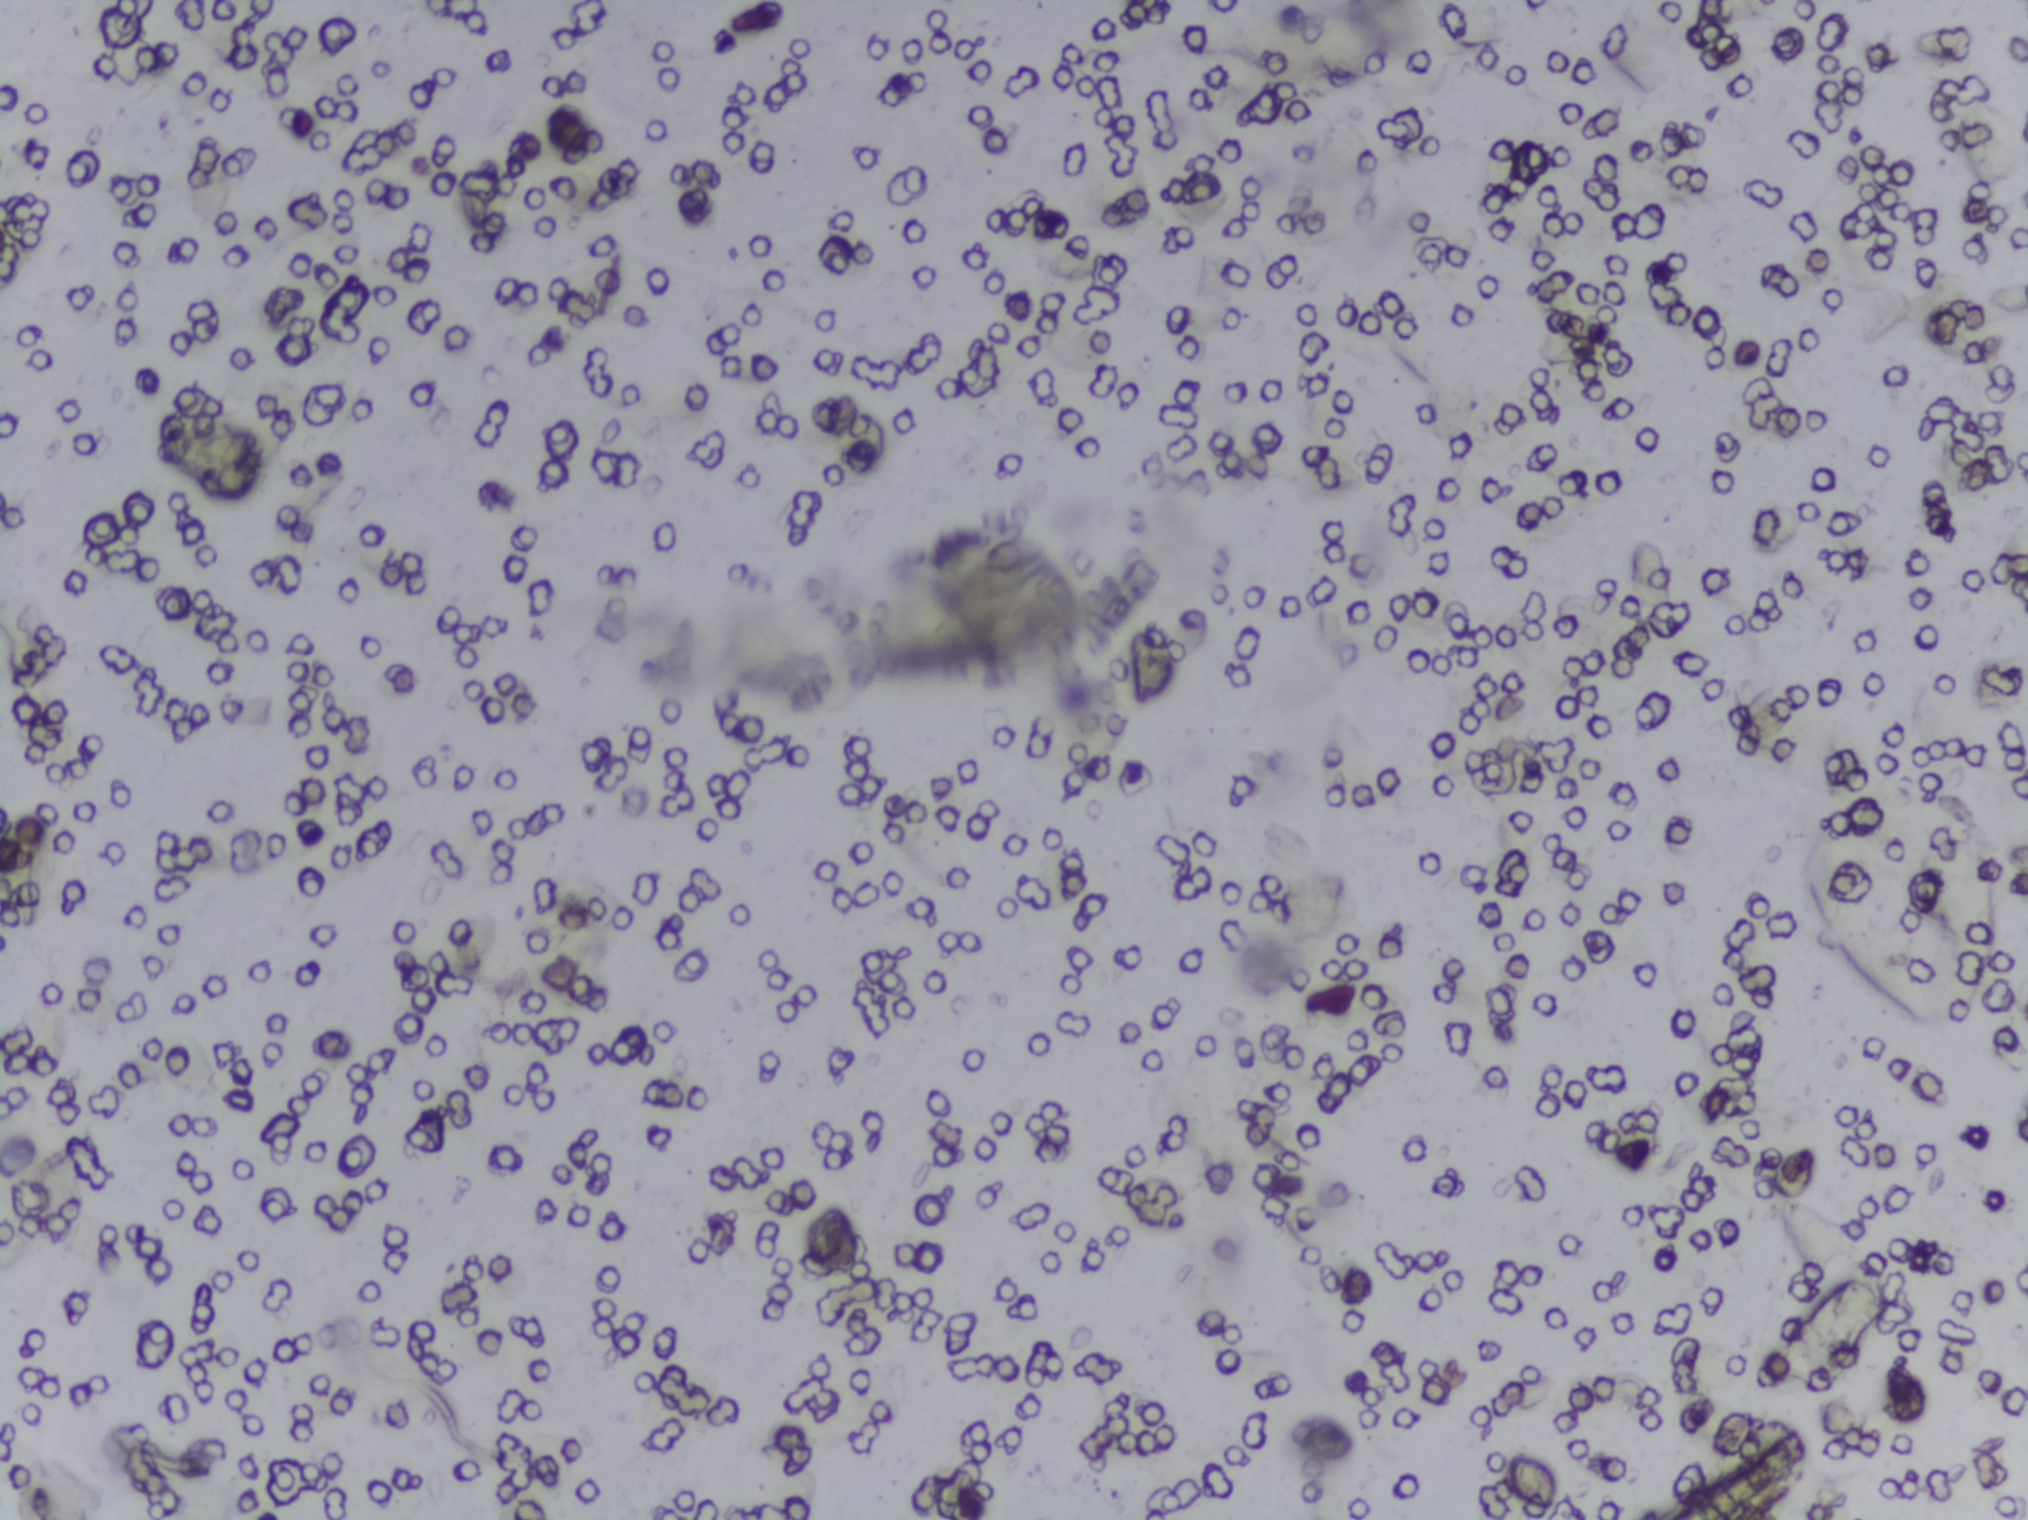
One field of view of a urine filter membrane, 4× objective, 2028 × 1520 pixels.
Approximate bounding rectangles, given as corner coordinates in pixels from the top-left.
The expert annotation outlines no Schistosoma egg in this image.